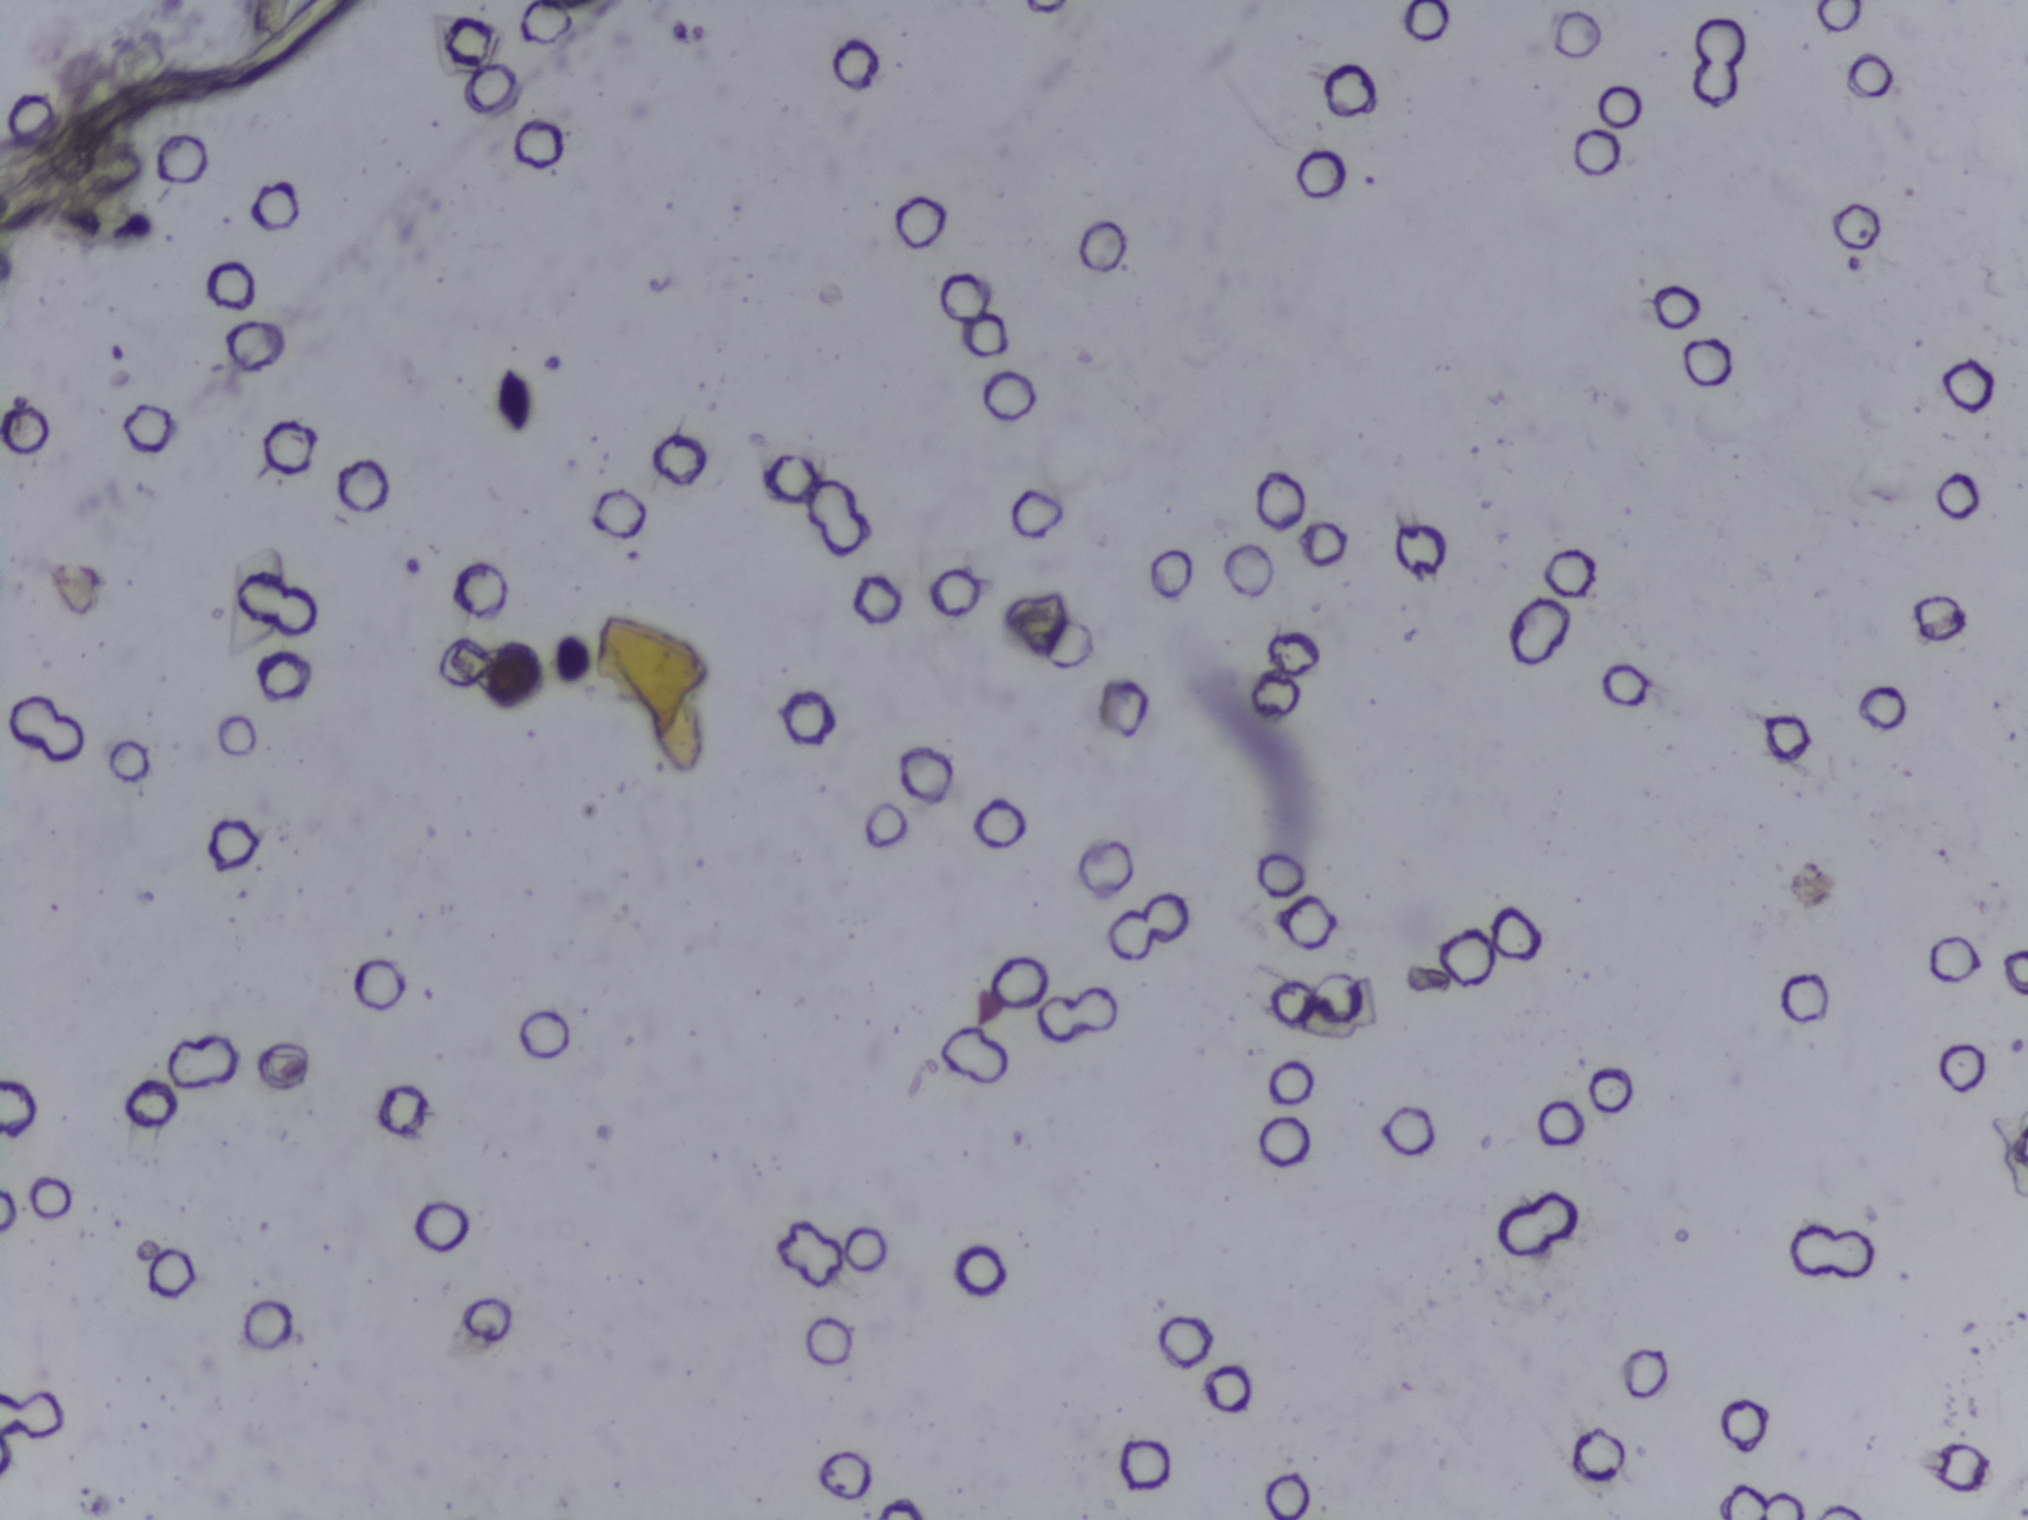
Photomicrograph of a urine filtration membrane, 4× objective.
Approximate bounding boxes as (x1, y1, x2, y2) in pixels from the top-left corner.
Schistosoma eggs: none outlined.